Urine filter membrane photographed through a 4× microscope objective.
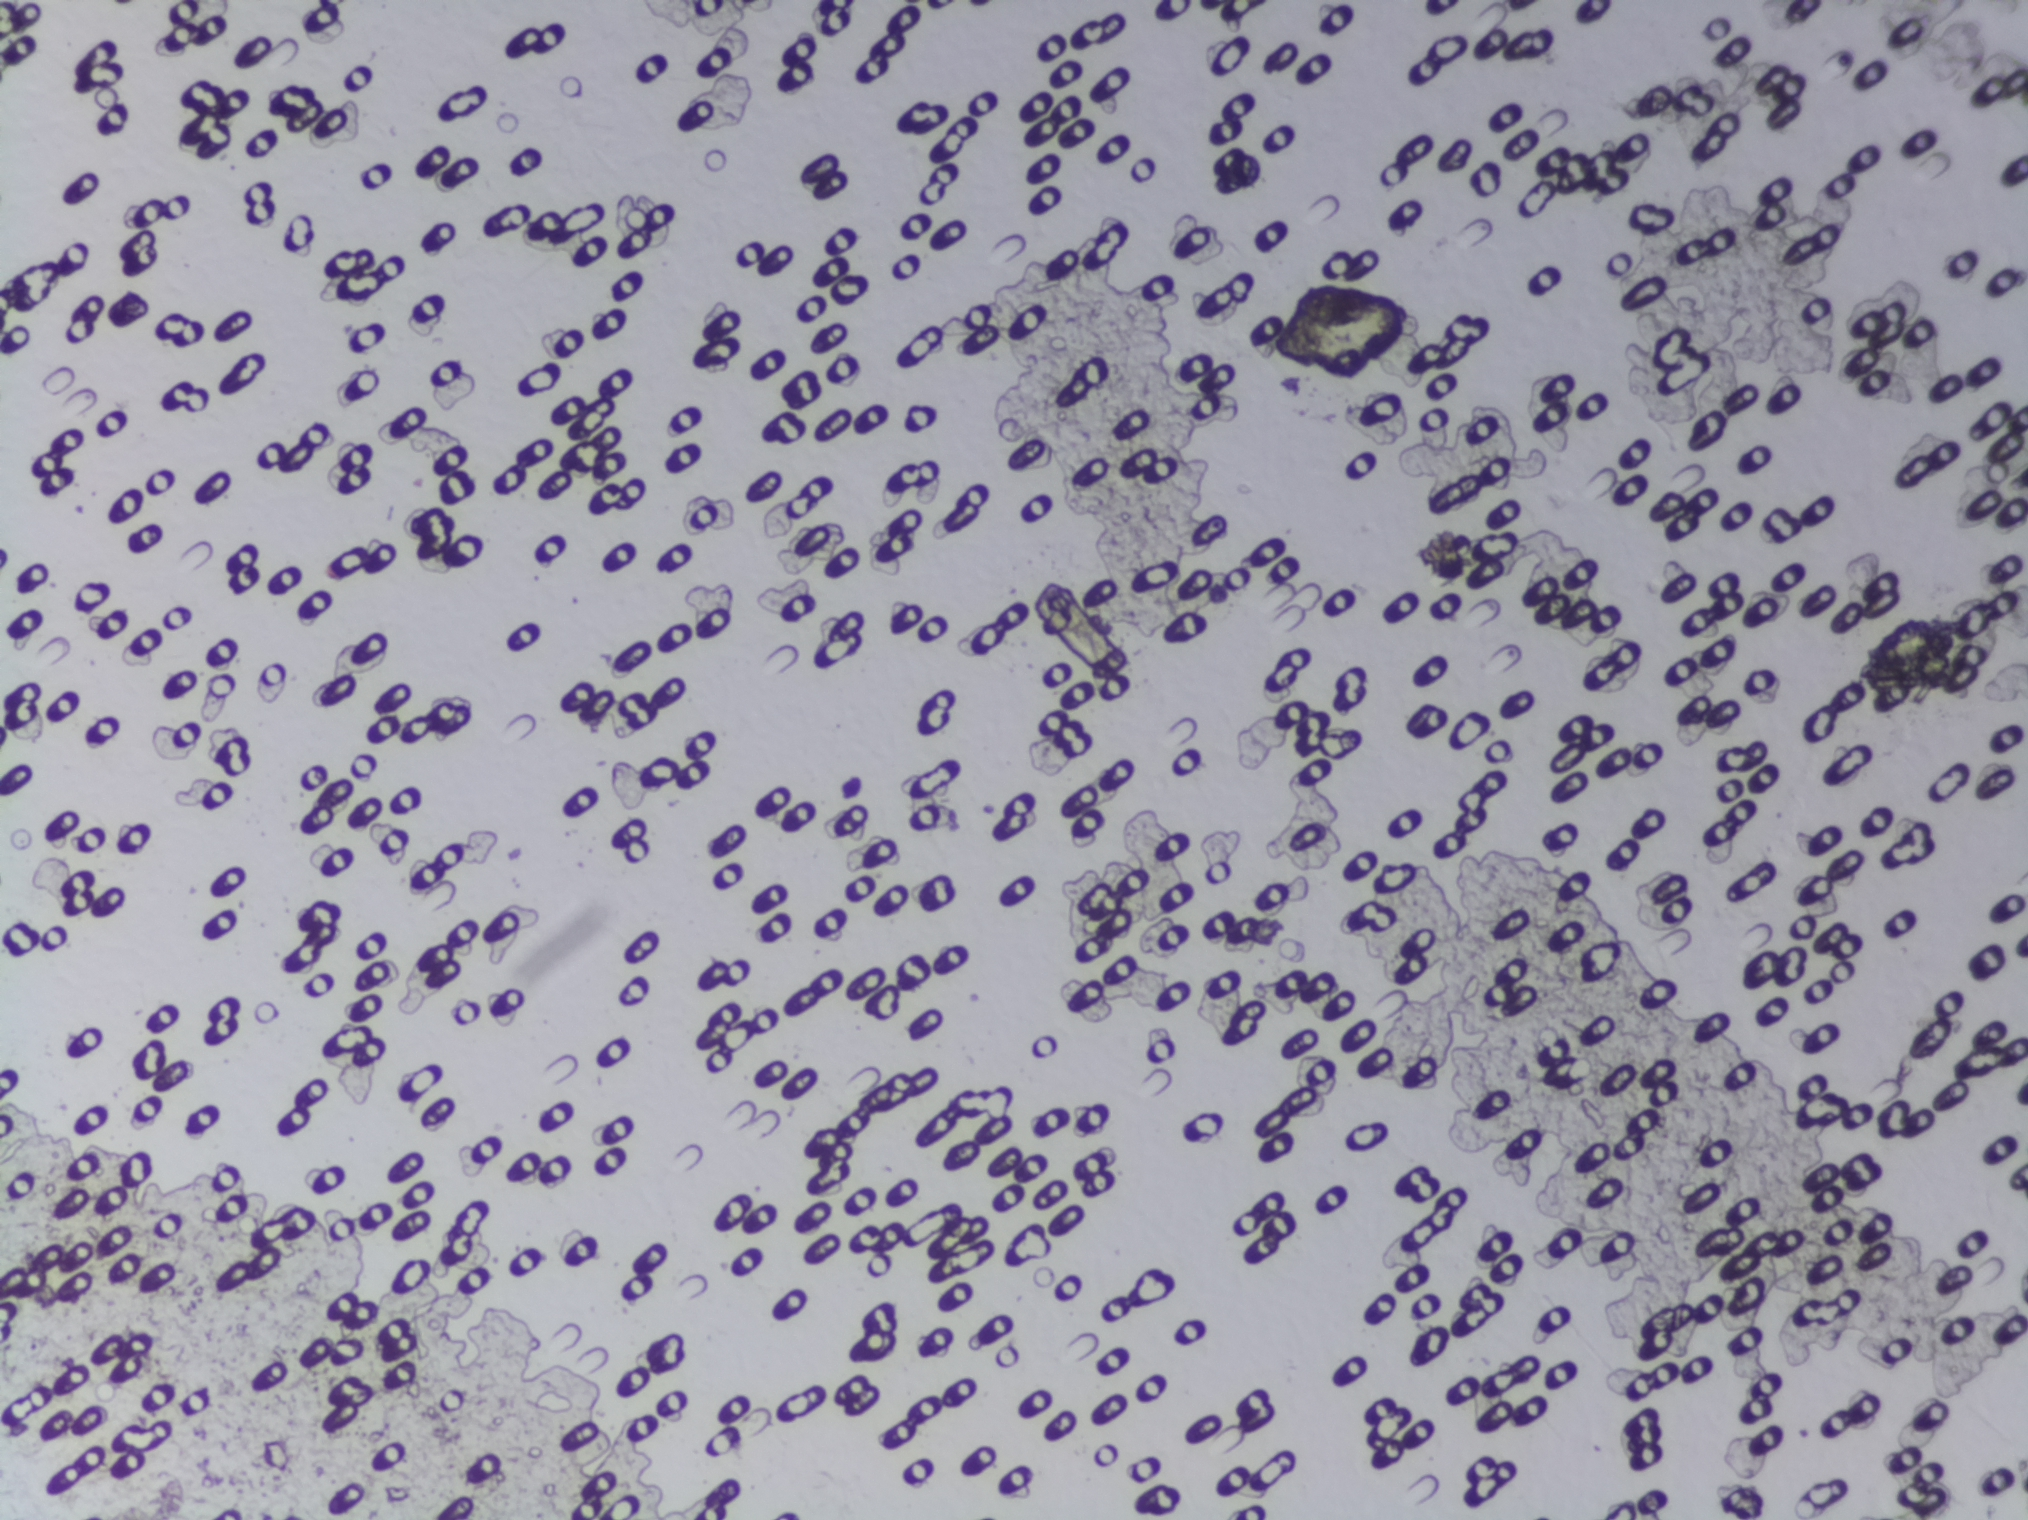
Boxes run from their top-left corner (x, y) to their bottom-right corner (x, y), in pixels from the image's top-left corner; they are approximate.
Areas outlined as Schistosoma eggs: (1263, 284) to (1416, 384). Eggs that touch can end up inside the same outlined area.